Photograph from an automated digital microscope: urine filter membrane, 4× objective.
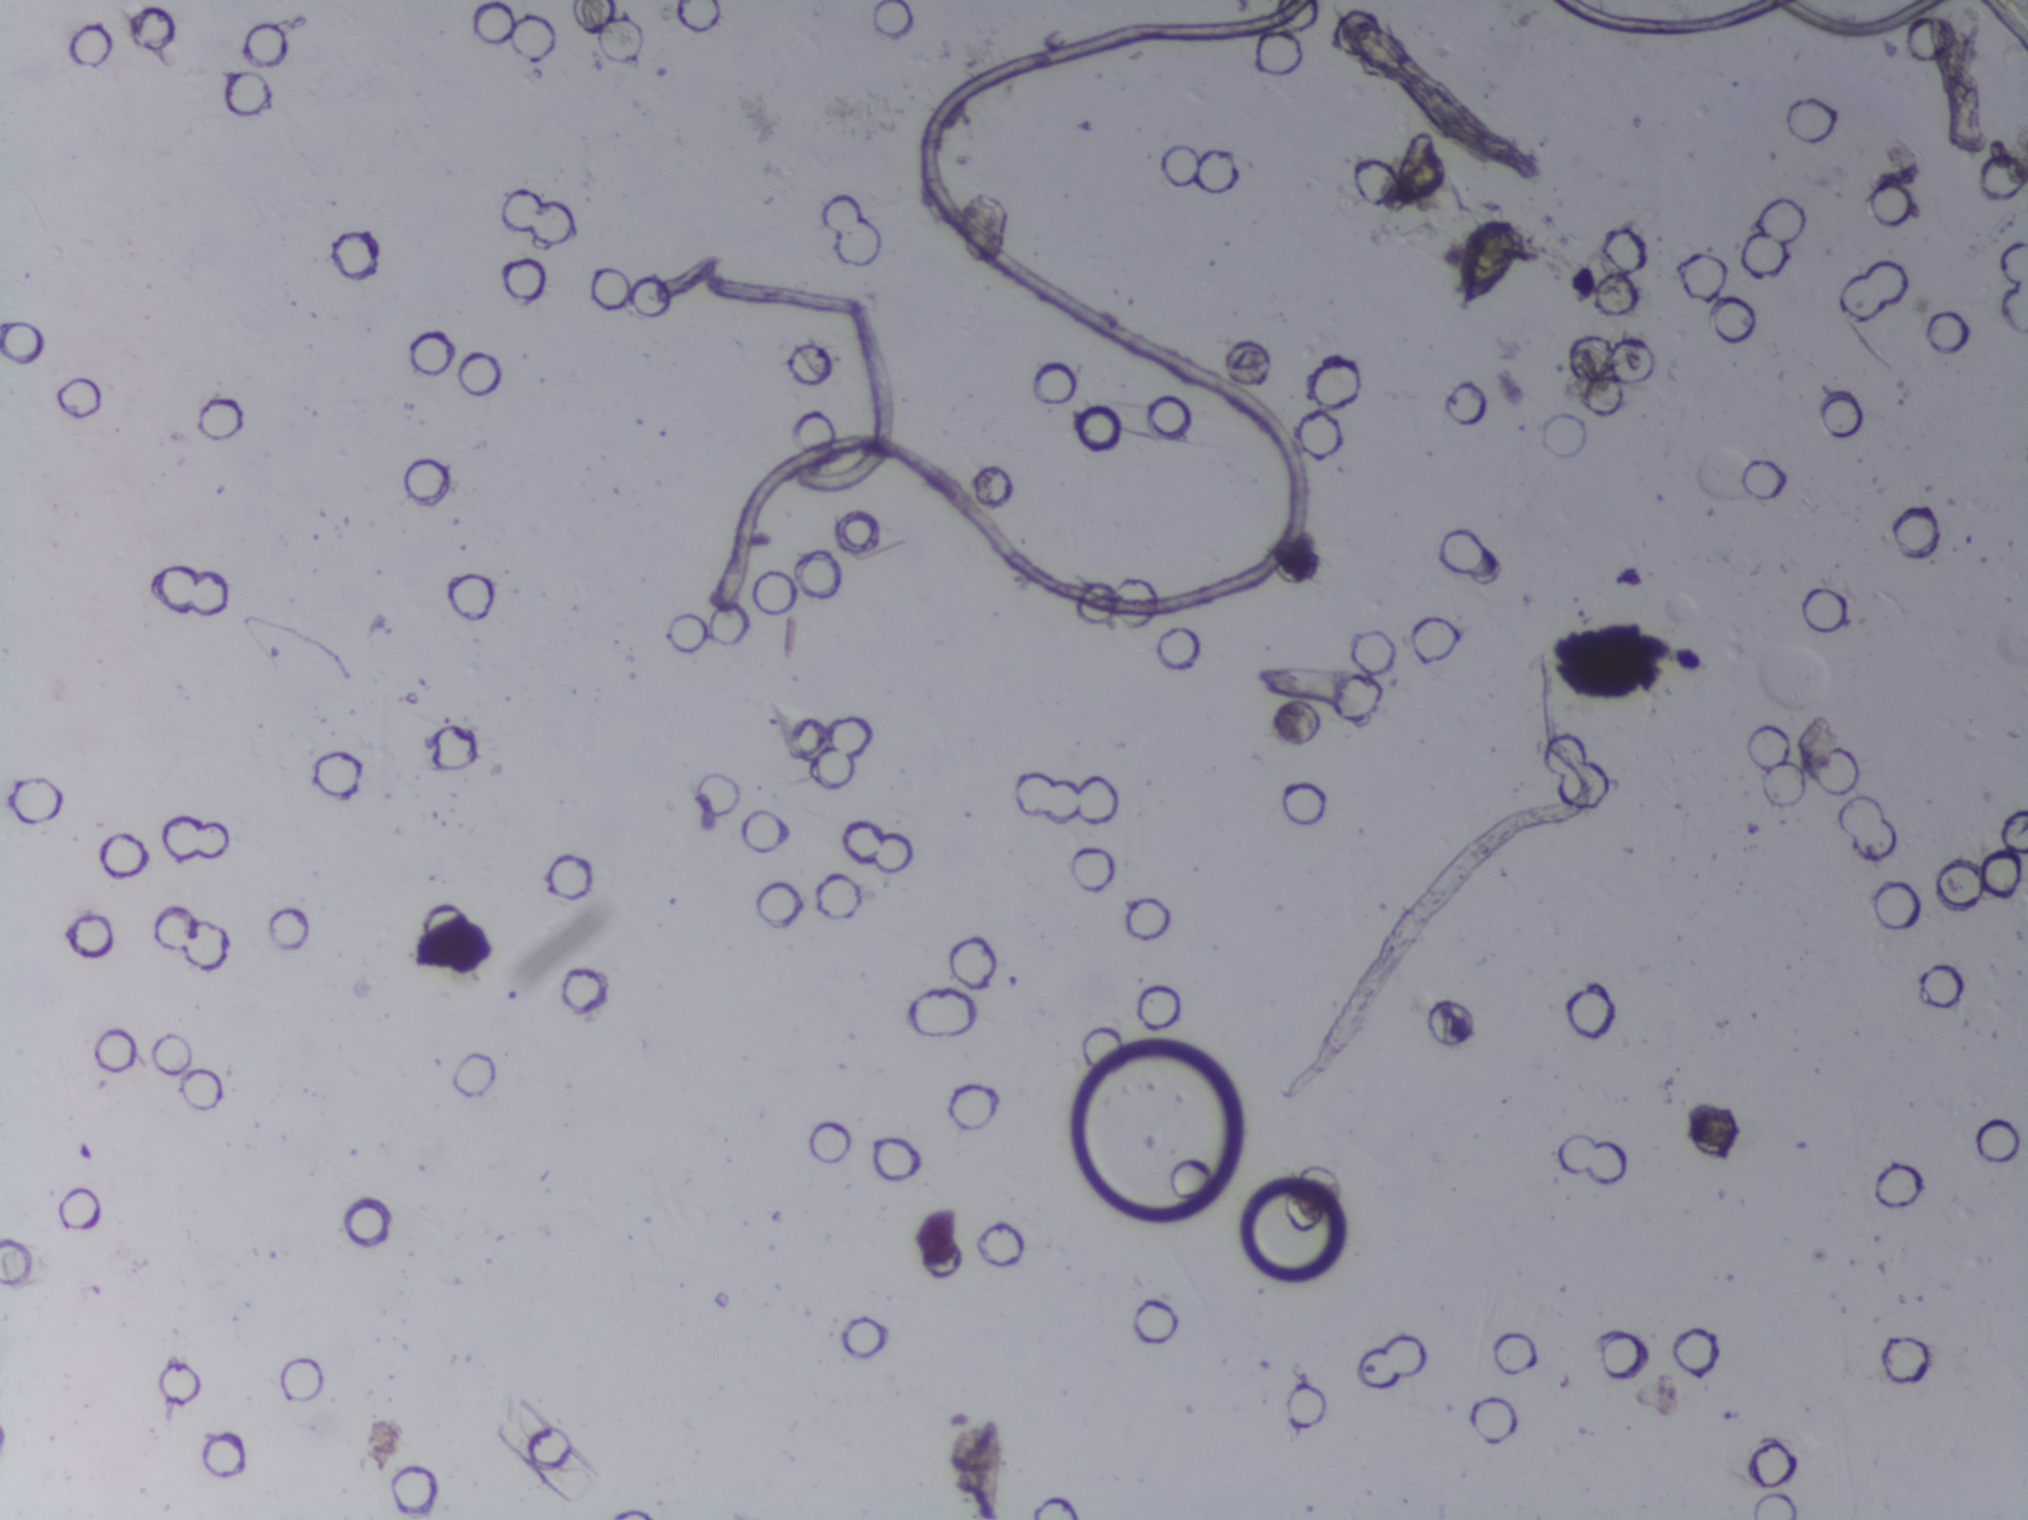
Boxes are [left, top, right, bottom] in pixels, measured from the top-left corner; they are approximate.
Findings: one area outlined as Schistosoma eggs. Location: [1455, 218, 1524, 311]. Eggs that touch can end up inside the same outlined area.